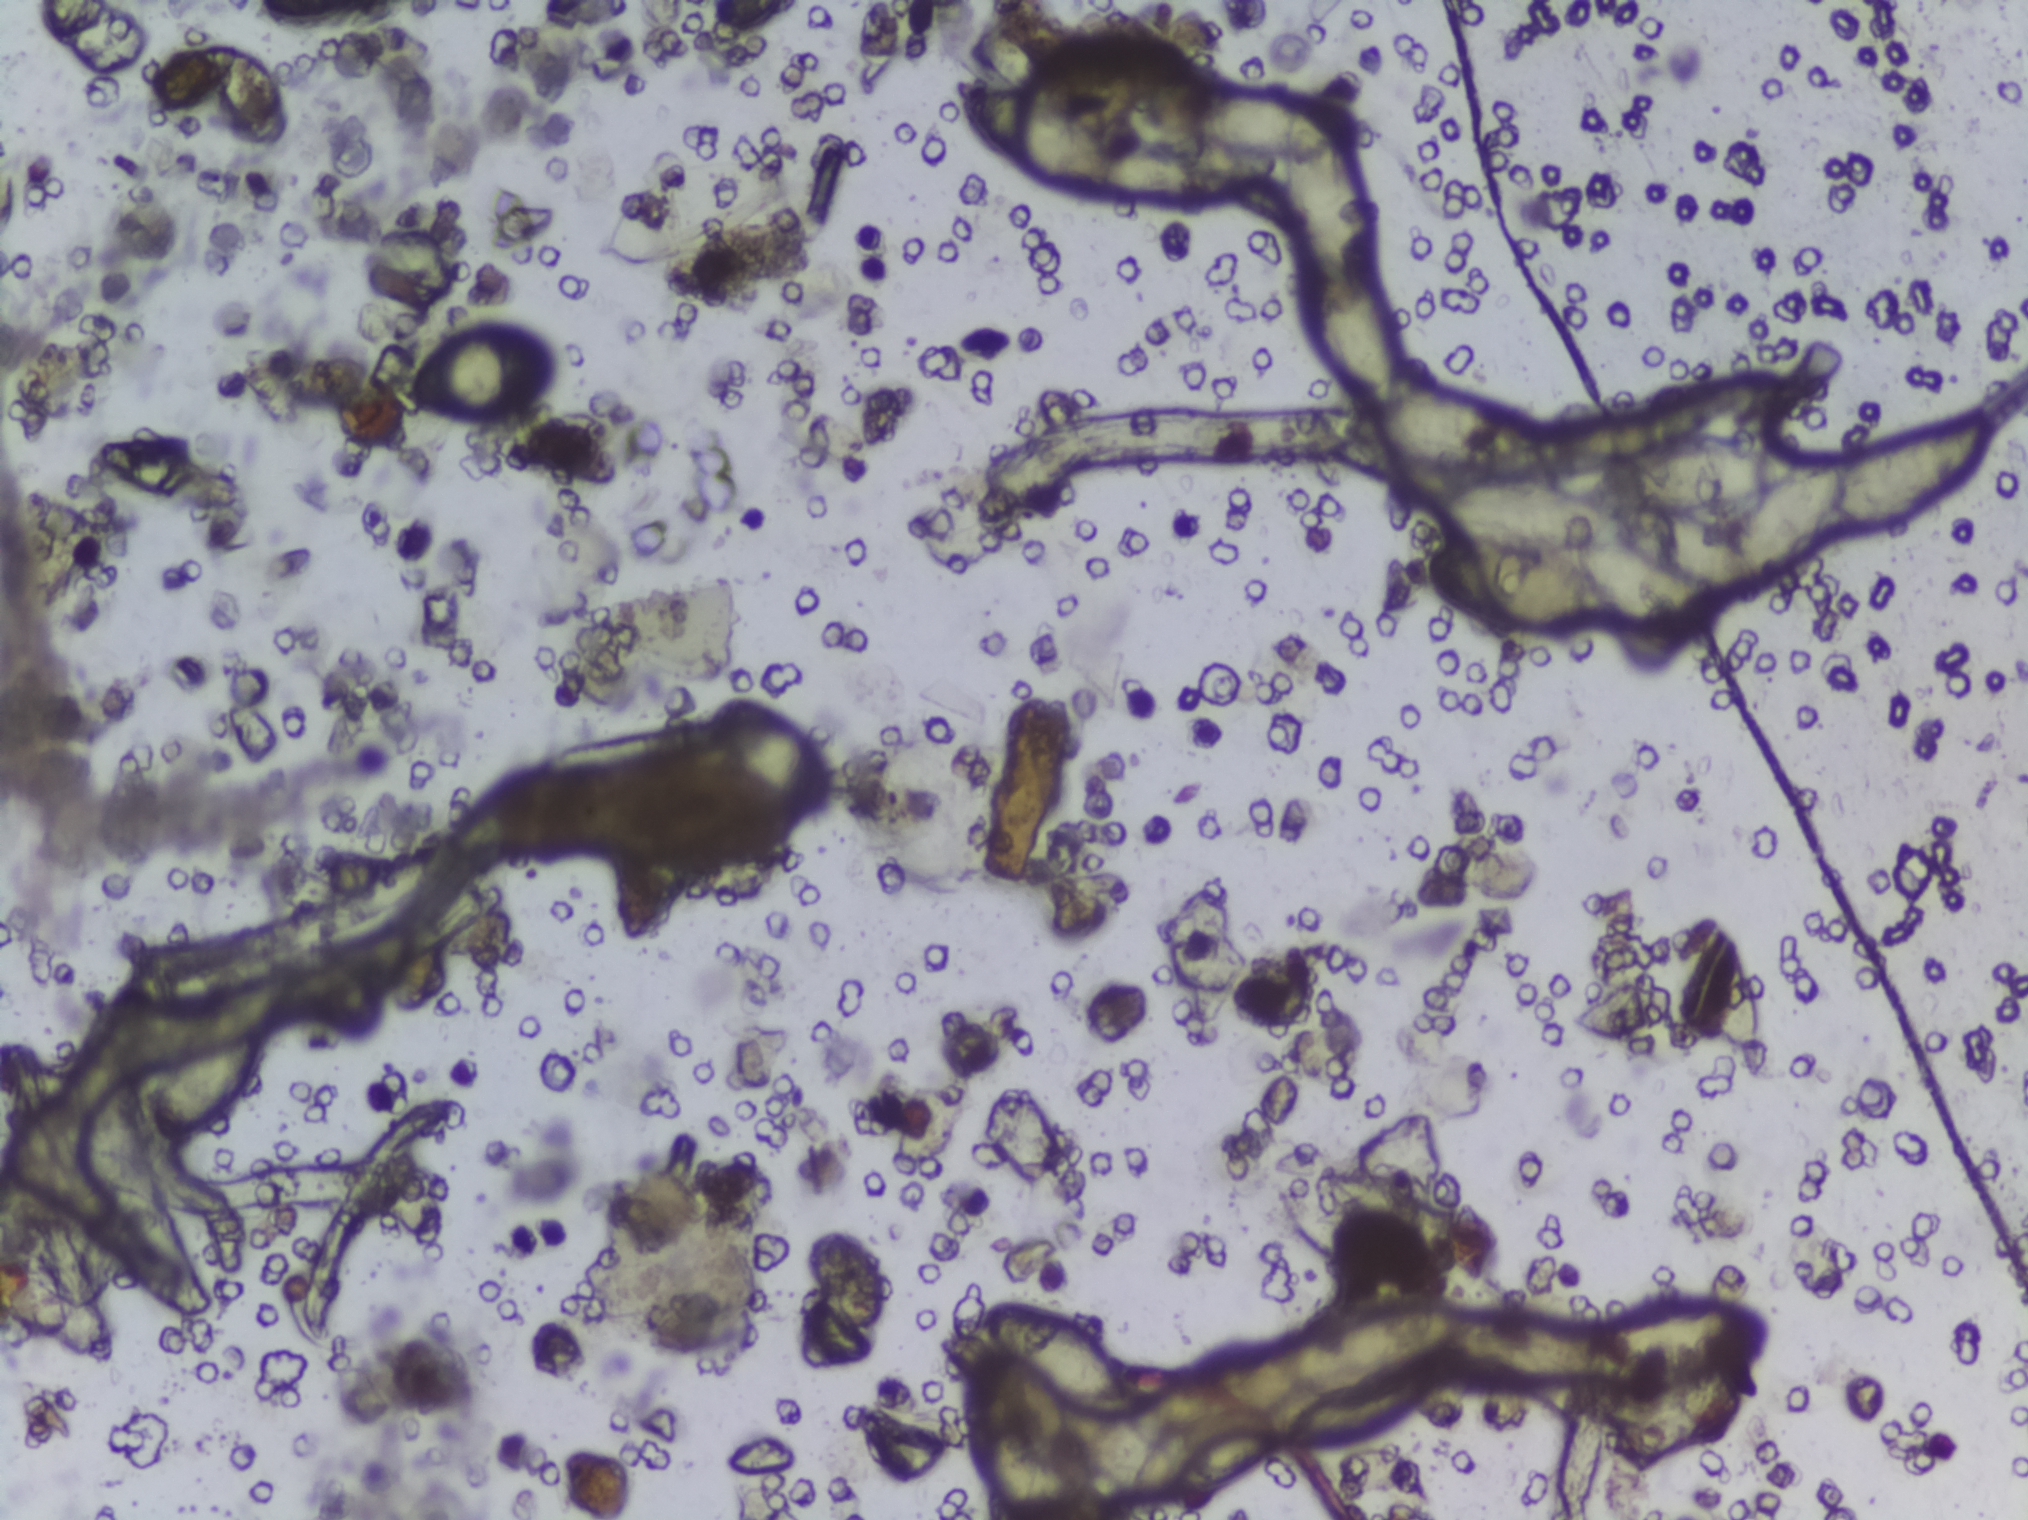
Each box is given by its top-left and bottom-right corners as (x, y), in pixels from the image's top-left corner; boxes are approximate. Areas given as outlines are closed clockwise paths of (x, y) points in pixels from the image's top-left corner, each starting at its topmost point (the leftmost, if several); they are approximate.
Schistosoma eggs, outlined areas: box top-left (149, 972), bottom-right (268, 1140); box top-left (410, 326), bottom-right (557, 414); box top-left (596, 158), bottom-right (793, 262); box top-left (711, 691), bottom-right (834, 820); box top-left (969, 1293), bottom-right (1133, 1514); outline (999, 82), (1033, 83), (1059, 97), (1102, 133), (1110, 153), (1161, 151), (1171, 140), (1196, 135), (1190, 119), (1229, 92), (1275, 88), (1347, 103), (1367, 123), (1351, 141), (1365, 166), (1372, 216), (1366, 264), (1383, 285), (1397, 326), (1391, 386), (1461, 390), (1516, 417), (1533, 441), (1533, 465), (1473, 475), (1365, 446), (1348, 434), (1347, 414), (1364, 401), (1317, 351), (1310, 303), (1318, 279), (1288, 214), (1284, 164), (1254, 185), (1206, 187), (1190, 207), (1156, 206), (1102, 189), (1080, 196), (1033, 190), (1000, 170), (962, 107), (964, 90) (eggs clustered together); outline (1666, 1300), (1754, 1309), (1767, 1330), (1719, 1371), (1681, 1389), (1644, 1396), (1609, 1393), (1584, 1376), (1507, 1379), (1472, 1363), (1460, 1347), (1433, 1370), (1440, 1374), (1440, 1389), (1425, 1411), (1384, 1439), (1345, 1450), (1280, 1444), (1257, 1474), (1237, 1482), (1126, 1494), (1146, 1446), (1177, 1420), (1229, 1406), (1270, 1410), (1288, 1385), (1280, 1376), (1286, 1350), (1302, 1330), (1327, 1317), (1449, 1306), (1465, 1316), (1564, 1317), (1592, 1334), (1622, 1309) (eggs clustered together); outline (1975, 416), (1983, 433), (1979, 450), (1963, 479), (1938, 503), (1900, 526), (1847, 538), (1824, 533), (1795, 570), (1756, 598), (1714, 595), (1716, 626), (1698, 642), (1665, 643), (1604, 616), (1551, 629), (1489, 622), (1454, 610), (1418, 567), (1420, 547), (1430, 551), (1468, 536), (1431, 502), (1470, 480), (1531, 480), (1594, 502), (1591, 489), (1609, 470), (1676, 431), (1745, 436), (1801, 462), (1821, 454), (1848, 457), (1850, 450), (1900, 433) (eggs clustered together). Eggs that touch can end up inside the same outlined area.
Urine filtration membrane under a 4× objective, photographed by an automated digital microscope.